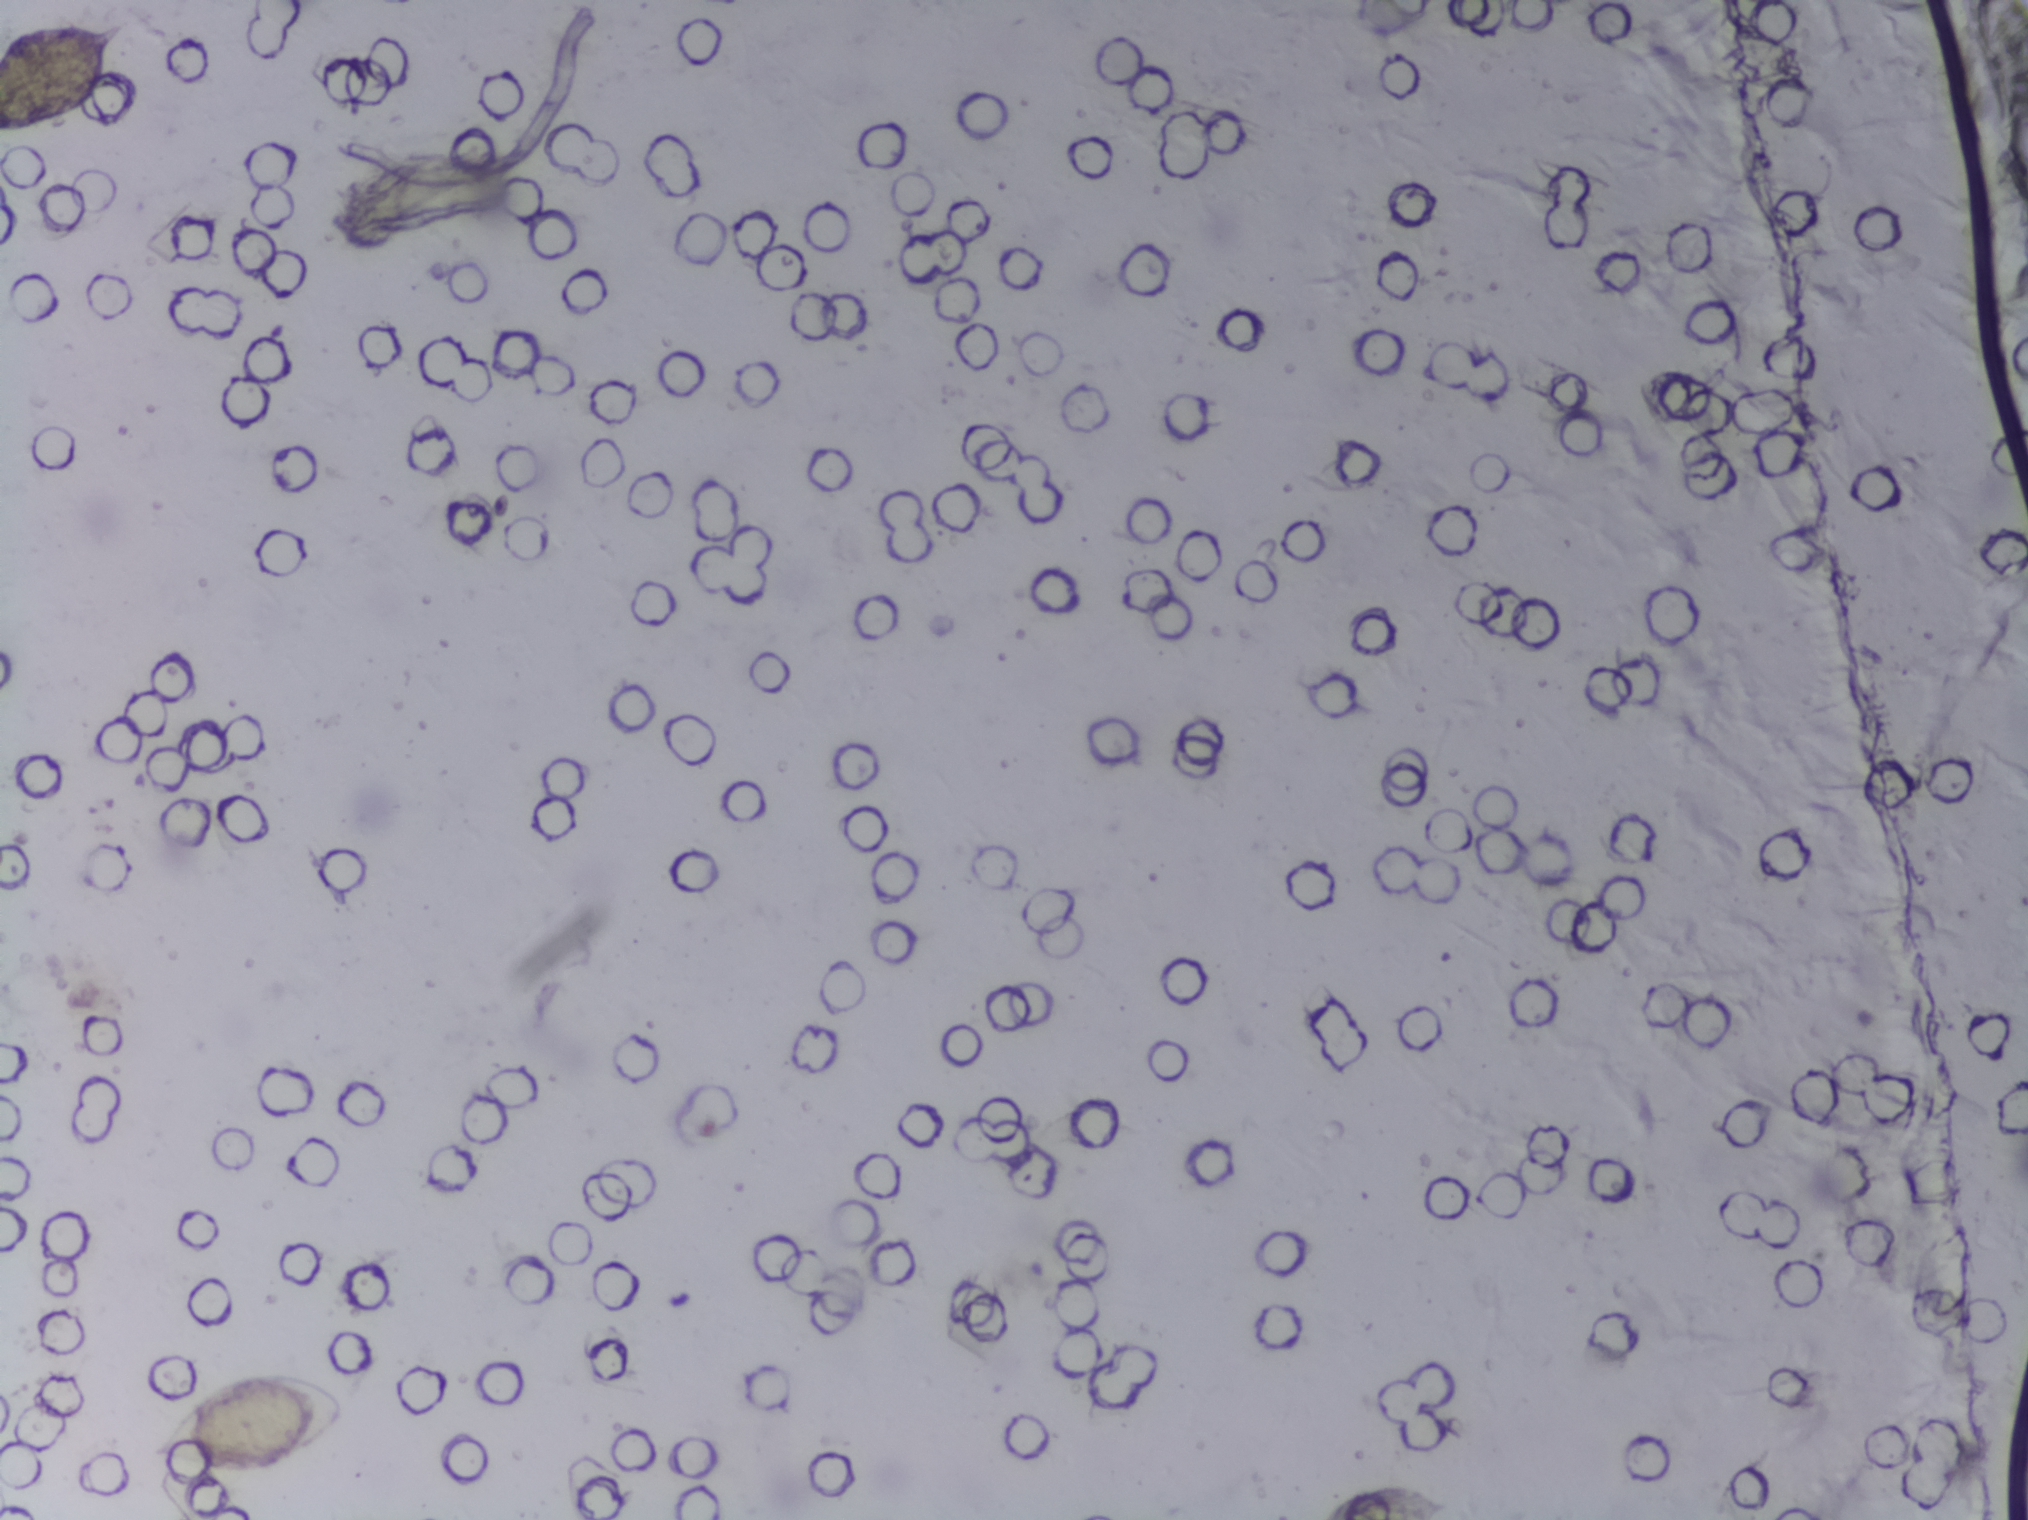
Photomicrograph of a urine filtration membrane, 4× objective.
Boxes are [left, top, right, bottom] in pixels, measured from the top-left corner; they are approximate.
Schistosoma eggs are outlined in three areas of this image, listed from left to right: [0, 17, 128, 140] (reaching the left edge of the frame); [146, 1365, 349, 1476]; [1324, 1483, 1449, 1519] (reaching the bottom edge of the frame). Eggs that touch can end up inside the same outlined area. A marked egg may occasionally be S. mansoni rather than S. haematobium.